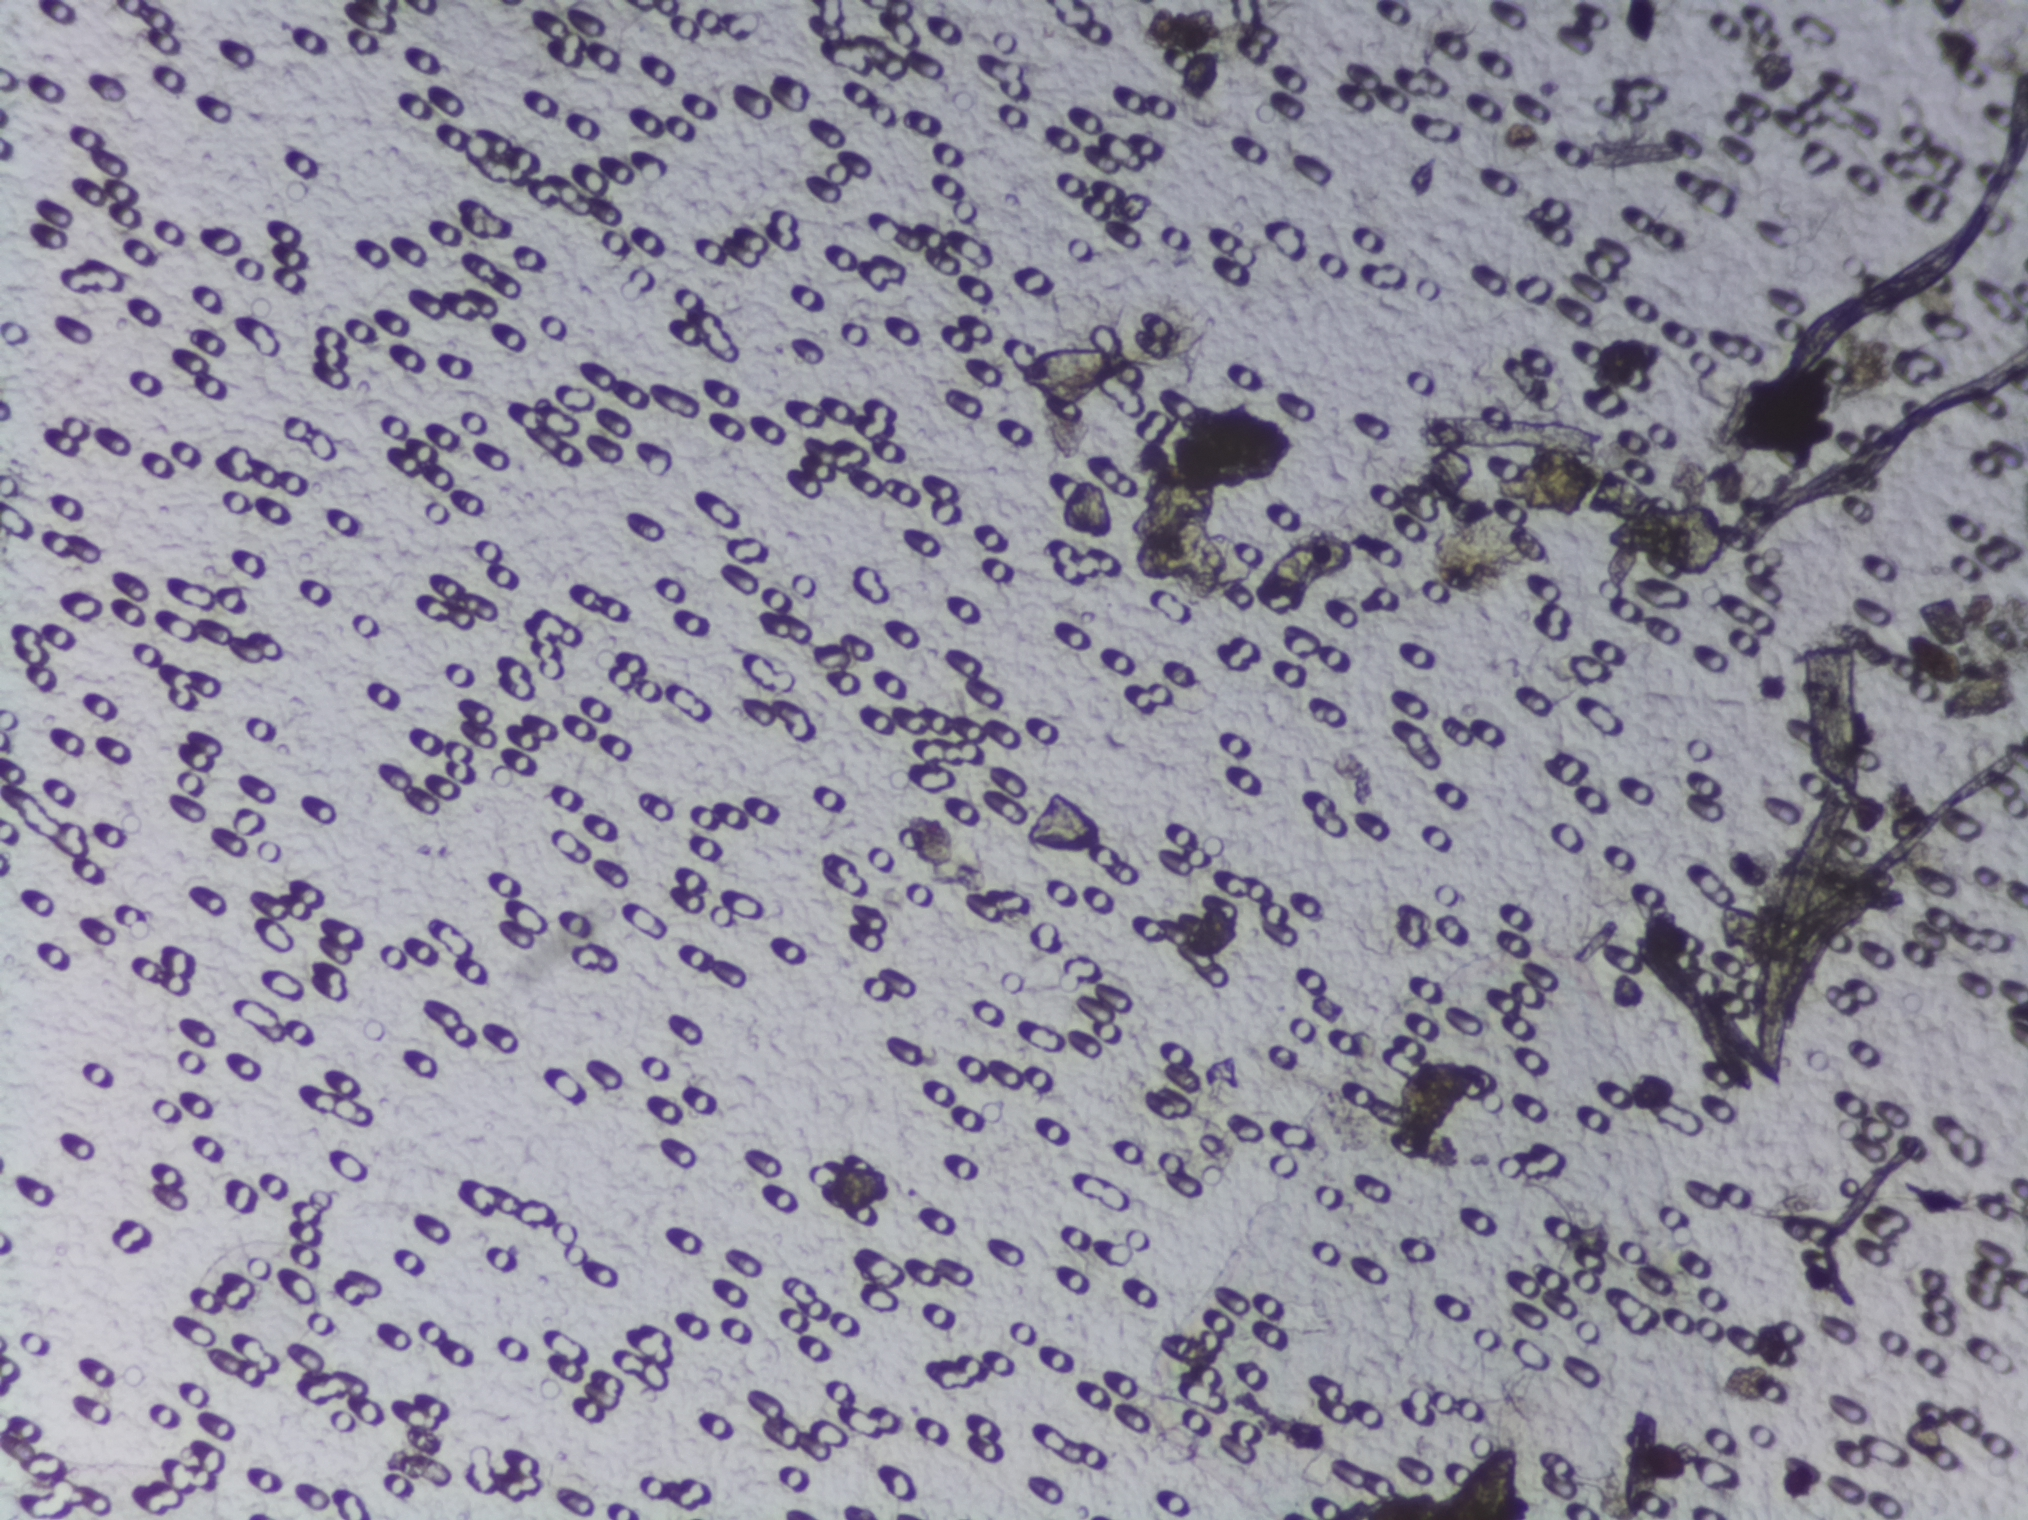
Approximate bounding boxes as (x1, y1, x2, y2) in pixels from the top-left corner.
Schistosoma eggs are outlined in the expert annotation at (1020, 345, 1131, 412); (1024, 789, 1104, 854); (1452, 1447, 1517, 1519) (reaching the bottom edge of the frame); (1530, 447, 1588, 516); (1907, 633, 1962, 686); (1939, 675, 2018, 720). An outlined area can hold more than one egg.
Urine filtration membrane under a 4× objective, photographed by an automated digital microscope.